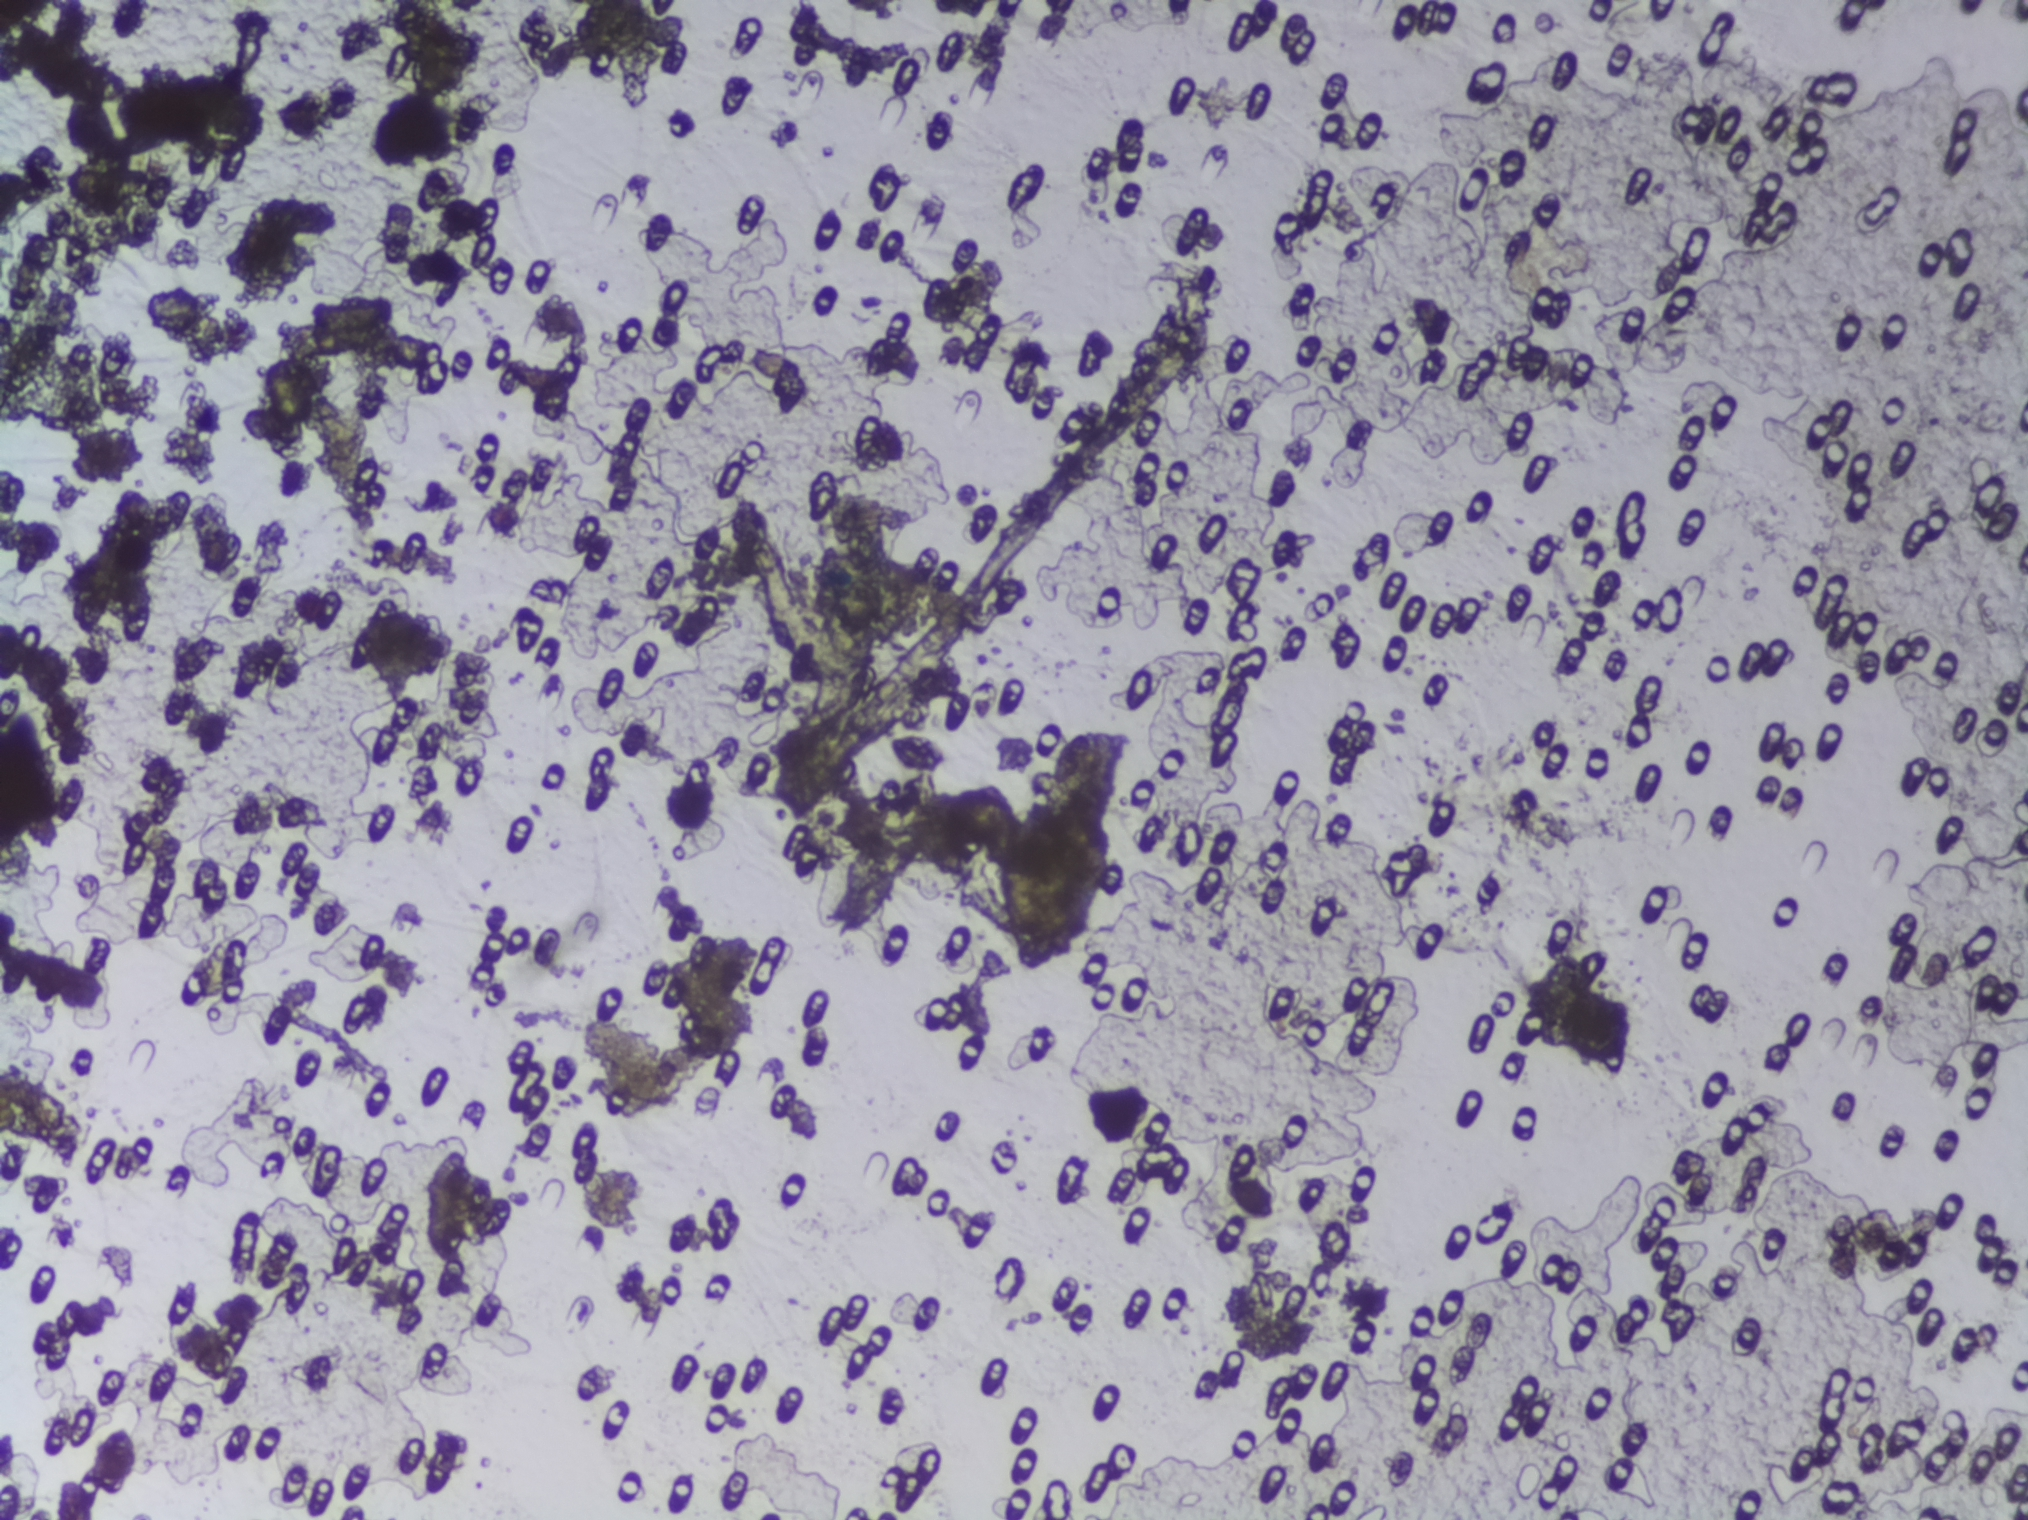
One field of view of a urine filter membrane, 4× objective, 2028 × 1520 pixels.
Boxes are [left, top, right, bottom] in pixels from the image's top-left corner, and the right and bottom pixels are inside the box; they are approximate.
The expert annotation outlines no Schistosoma egg in this image.